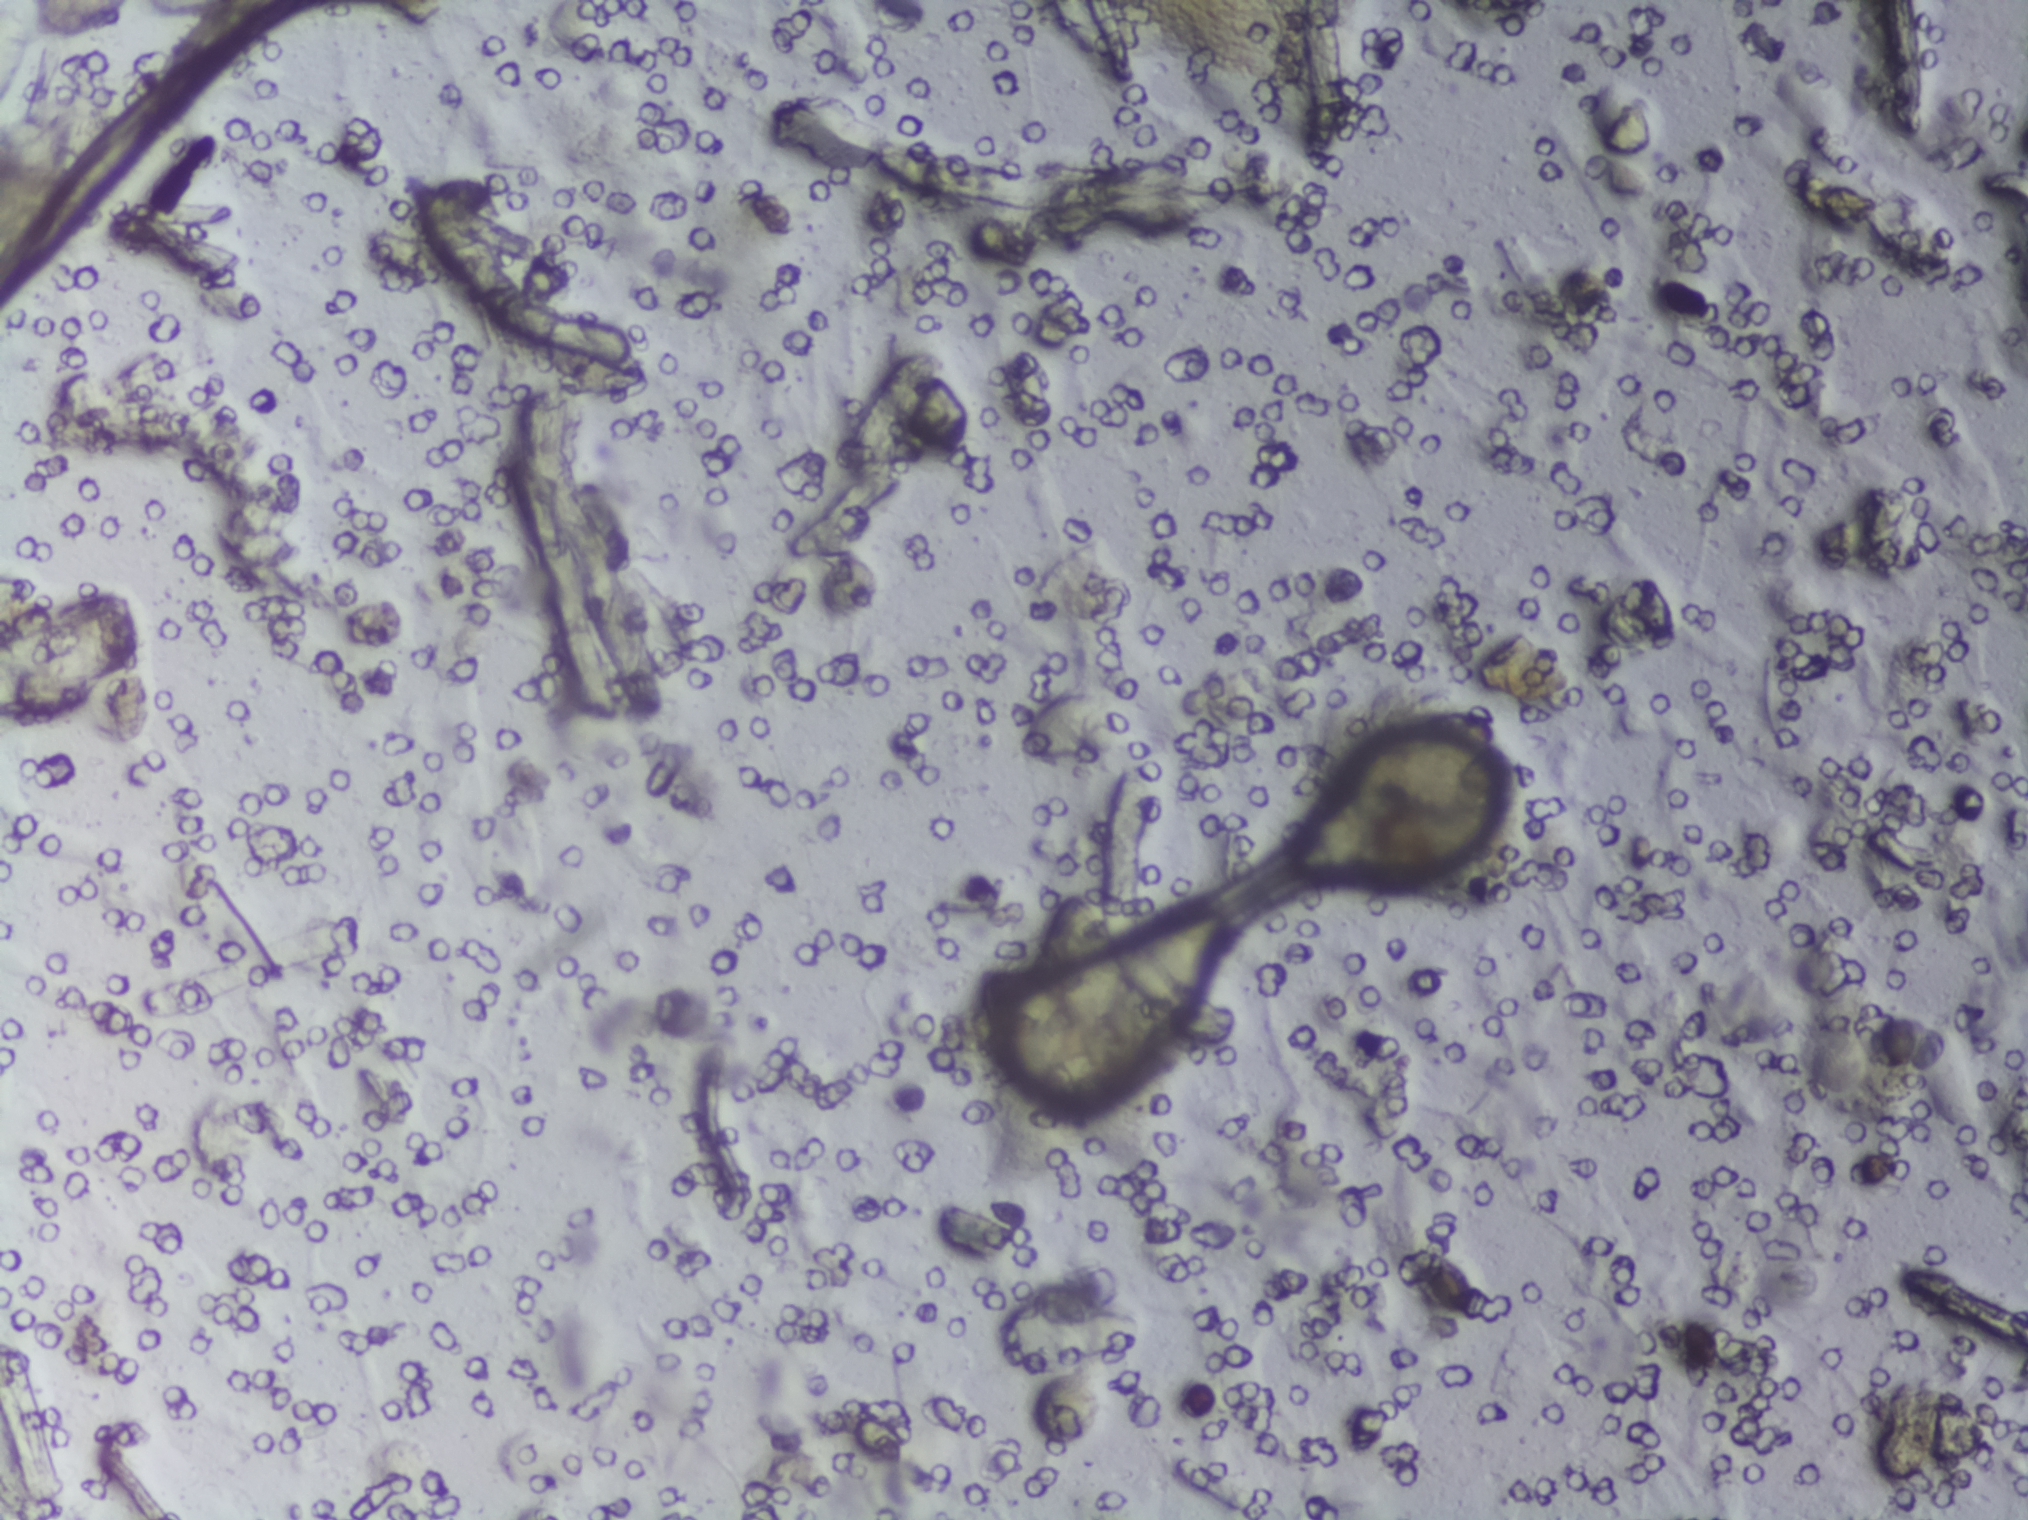
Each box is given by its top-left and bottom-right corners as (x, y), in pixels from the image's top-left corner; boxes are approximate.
Schistosoma egg areas, outlined: top-left (976, 887), bottom-right (1213, 1105). A single outlined area may contain several eggs.
Microscope photograph (4× objective) of a membrane that a urine sample was filtered through. Field of view: about 1.5 mm wide and 1.1 mm high.